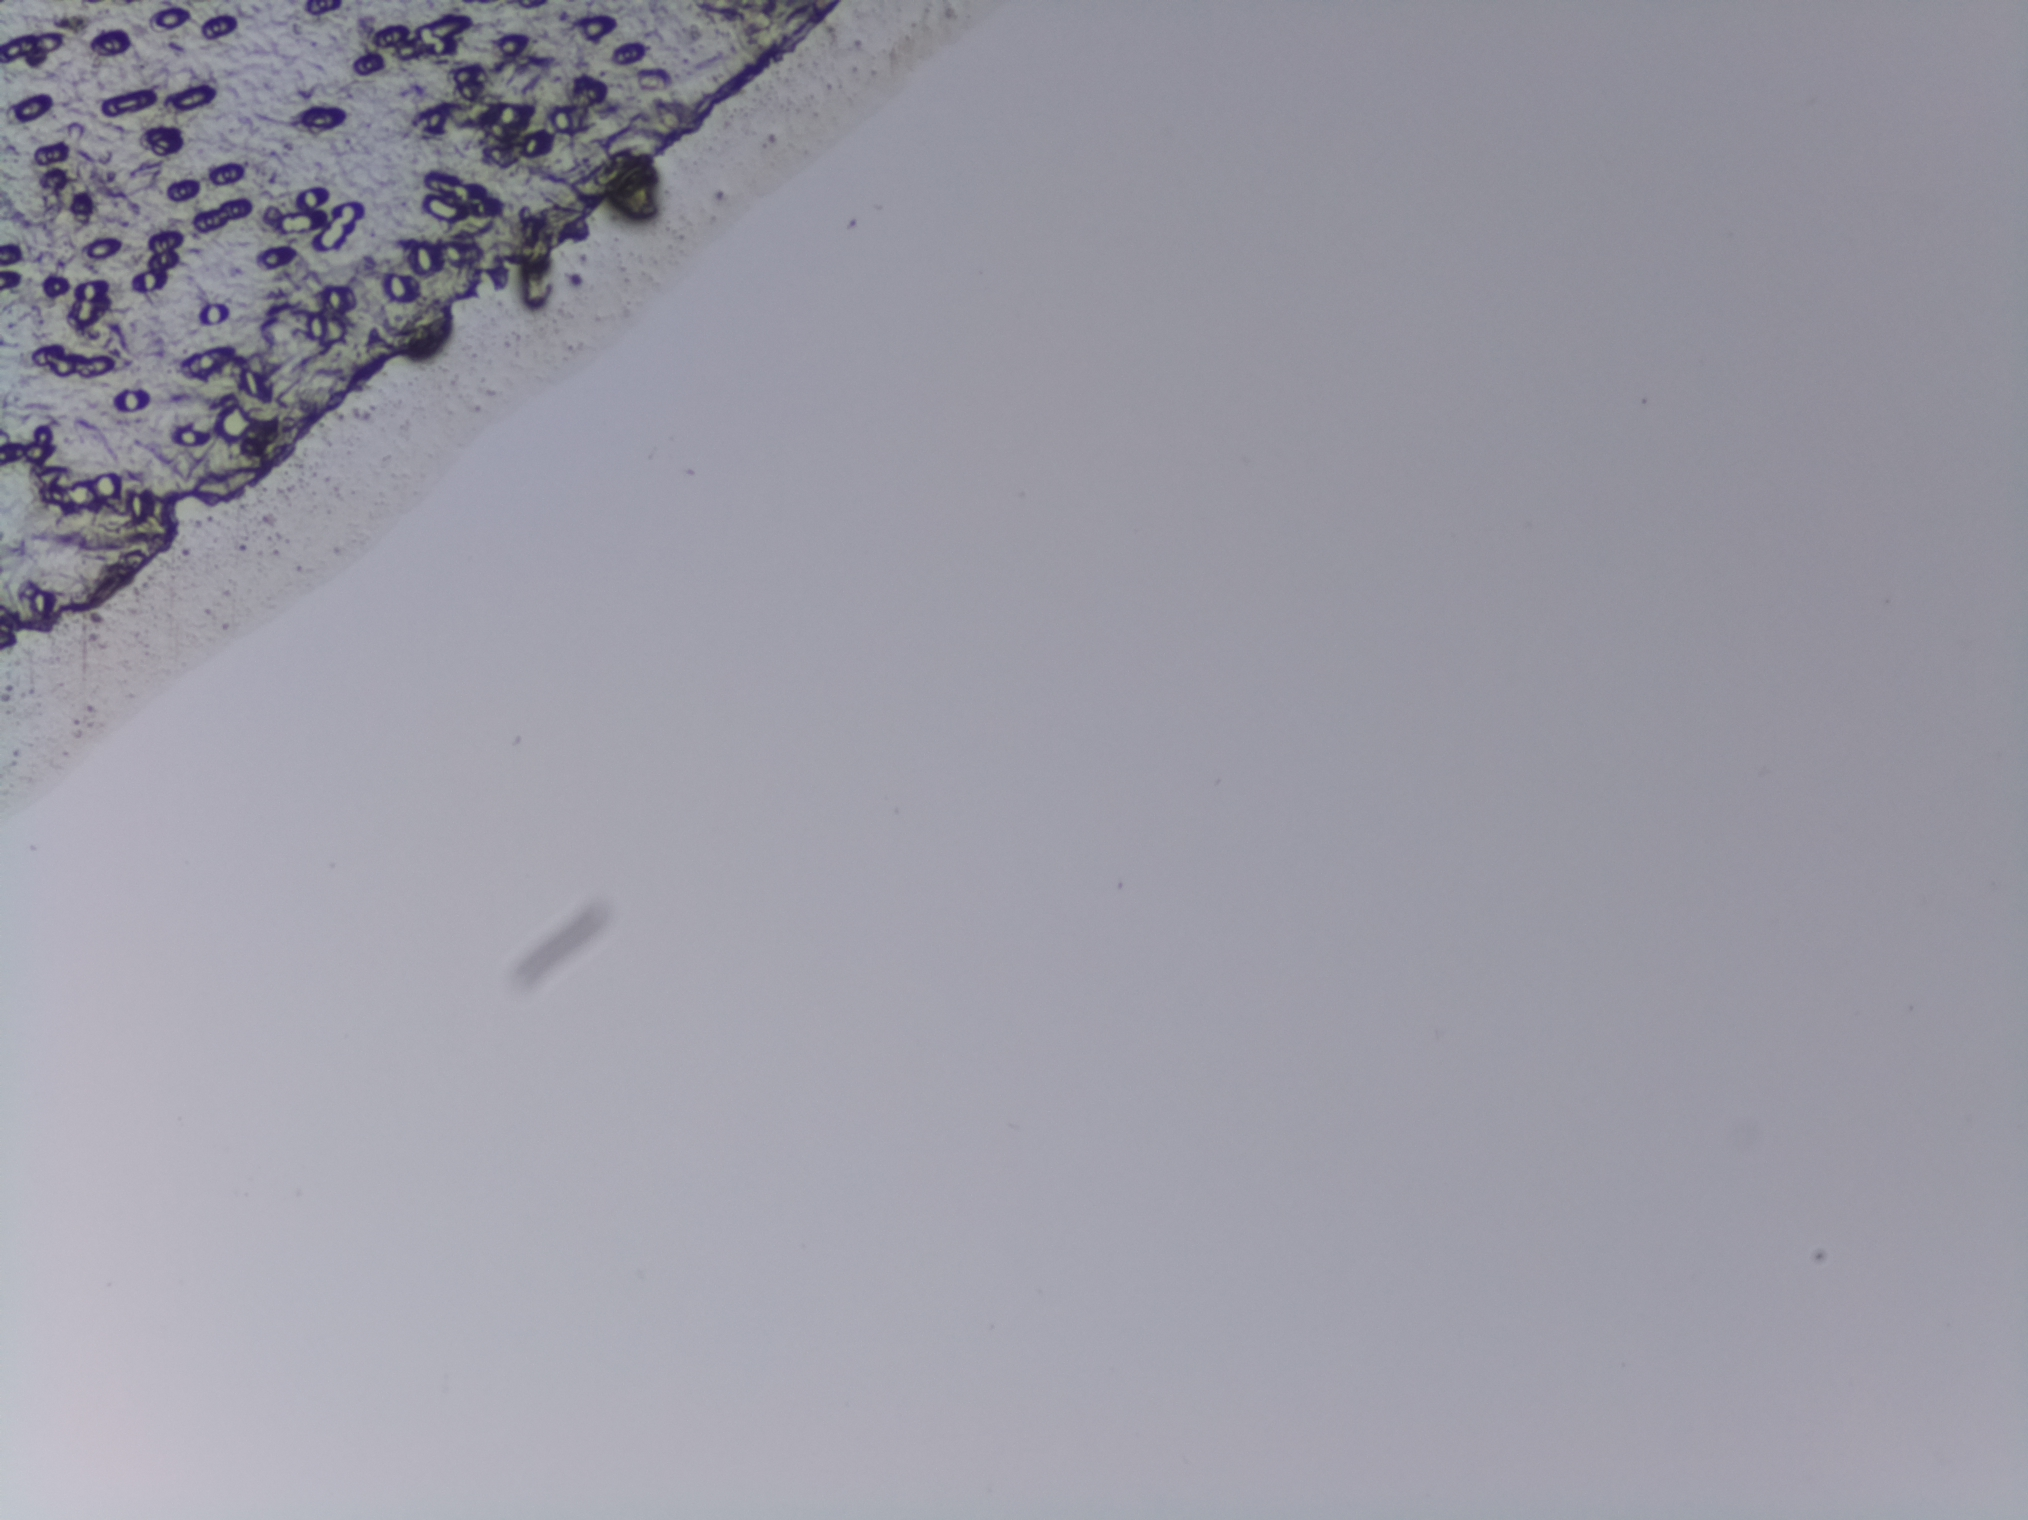
One field of view of a urine filter membrane, 4× objective, 2028 × 1520 pixels.
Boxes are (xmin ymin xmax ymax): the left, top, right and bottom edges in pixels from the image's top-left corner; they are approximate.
No area of this image was outlined as a Schistosoma egg.